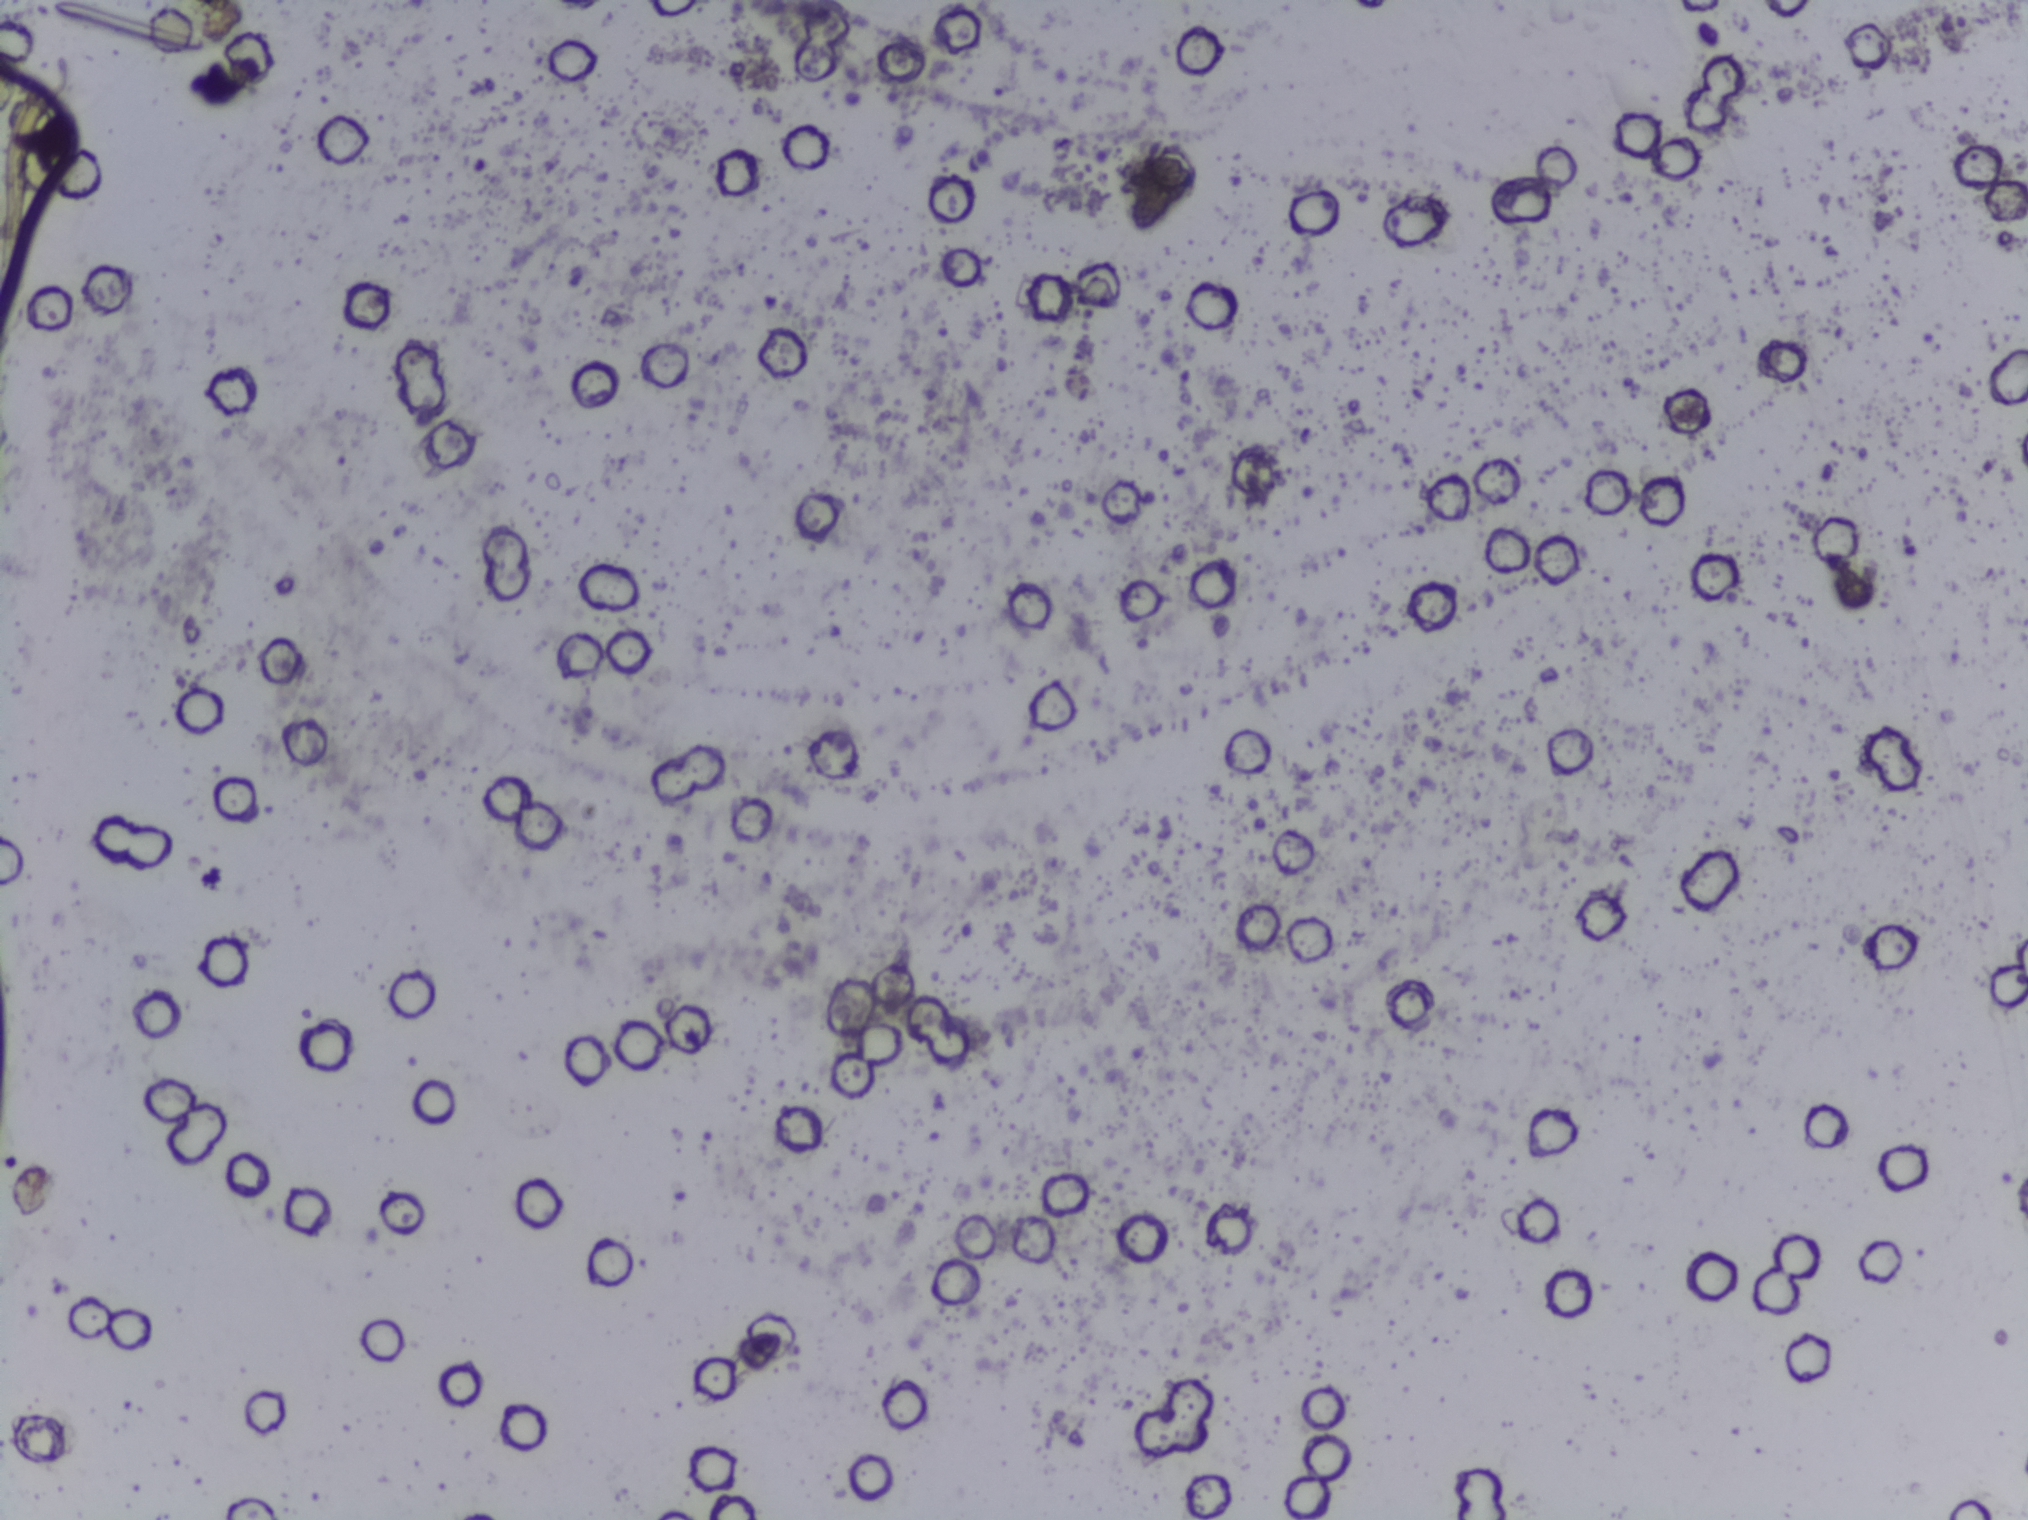
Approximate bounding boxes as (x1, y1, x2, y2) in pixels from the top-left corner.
The expert annotation outlines no Schistosoma egg in this image.
Photomicrograph of a urine filtration membrane, 4× objective. The field of view is about 1.5 mm × 1.1 mm.